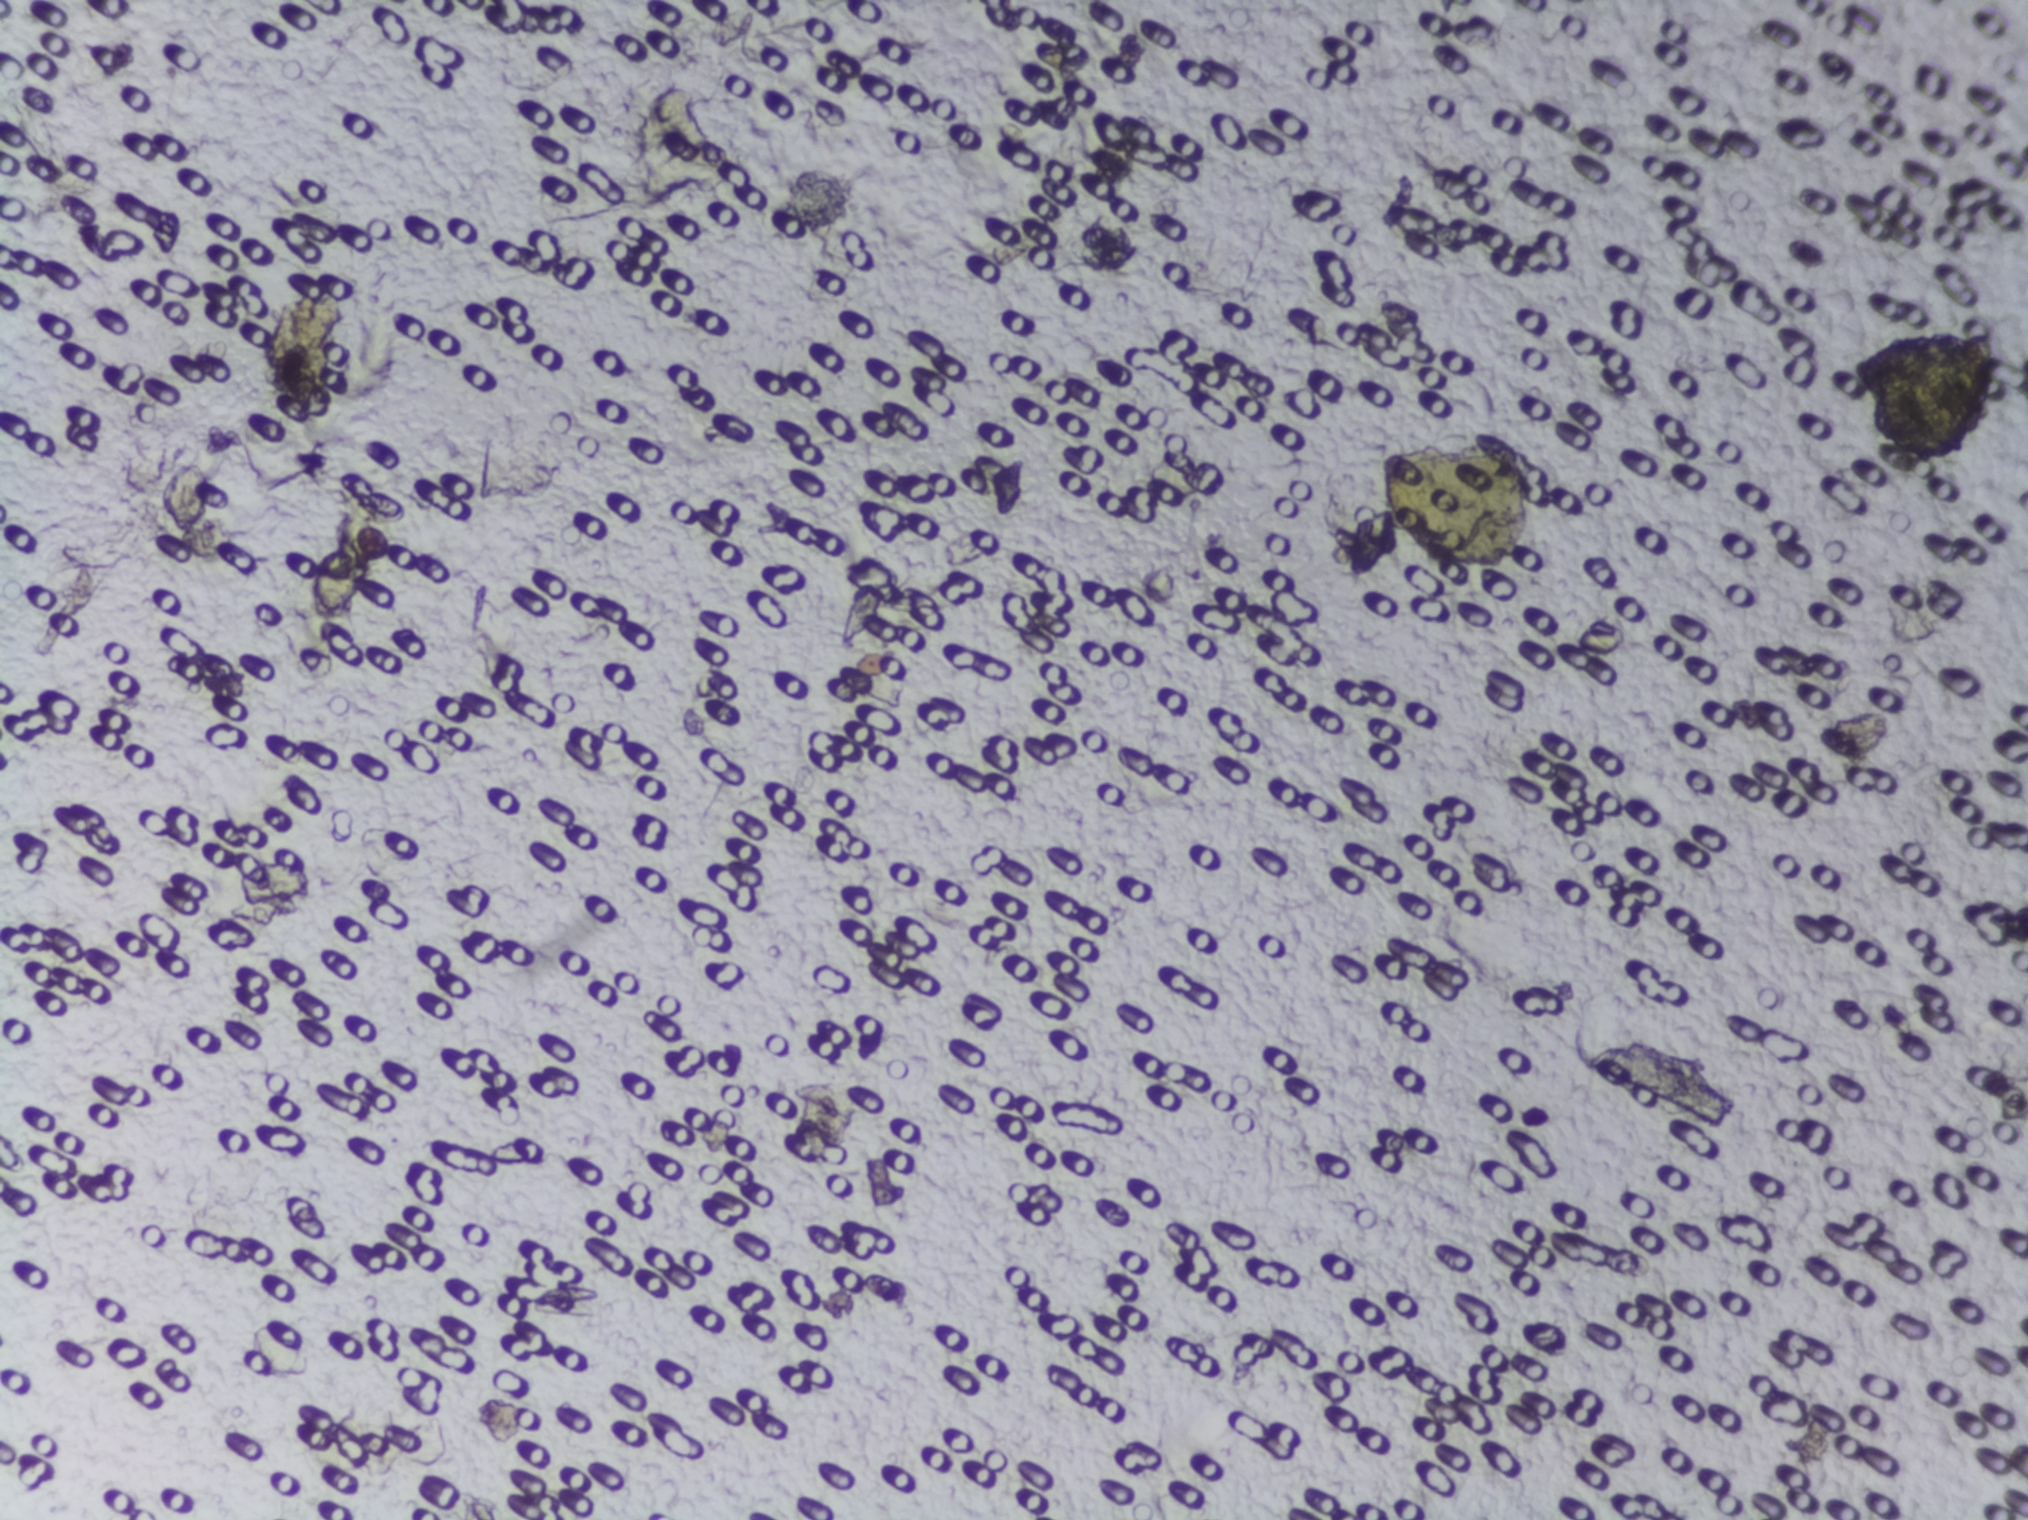
Microscope photograph (4× objective) of a membrane that a urine sample was filtered through.
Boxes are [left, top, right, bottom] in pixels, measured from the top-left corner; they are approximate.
Schistosoma eggs are outlined in three areas of this image, listed from left to right: [162, 461, 211, 534]; [240, 863, 311, 903]; [313, 531, 370, 616]. An outlined area can hold more than one egg.